Urine filter membrane photographed through a 4× microscope objective.
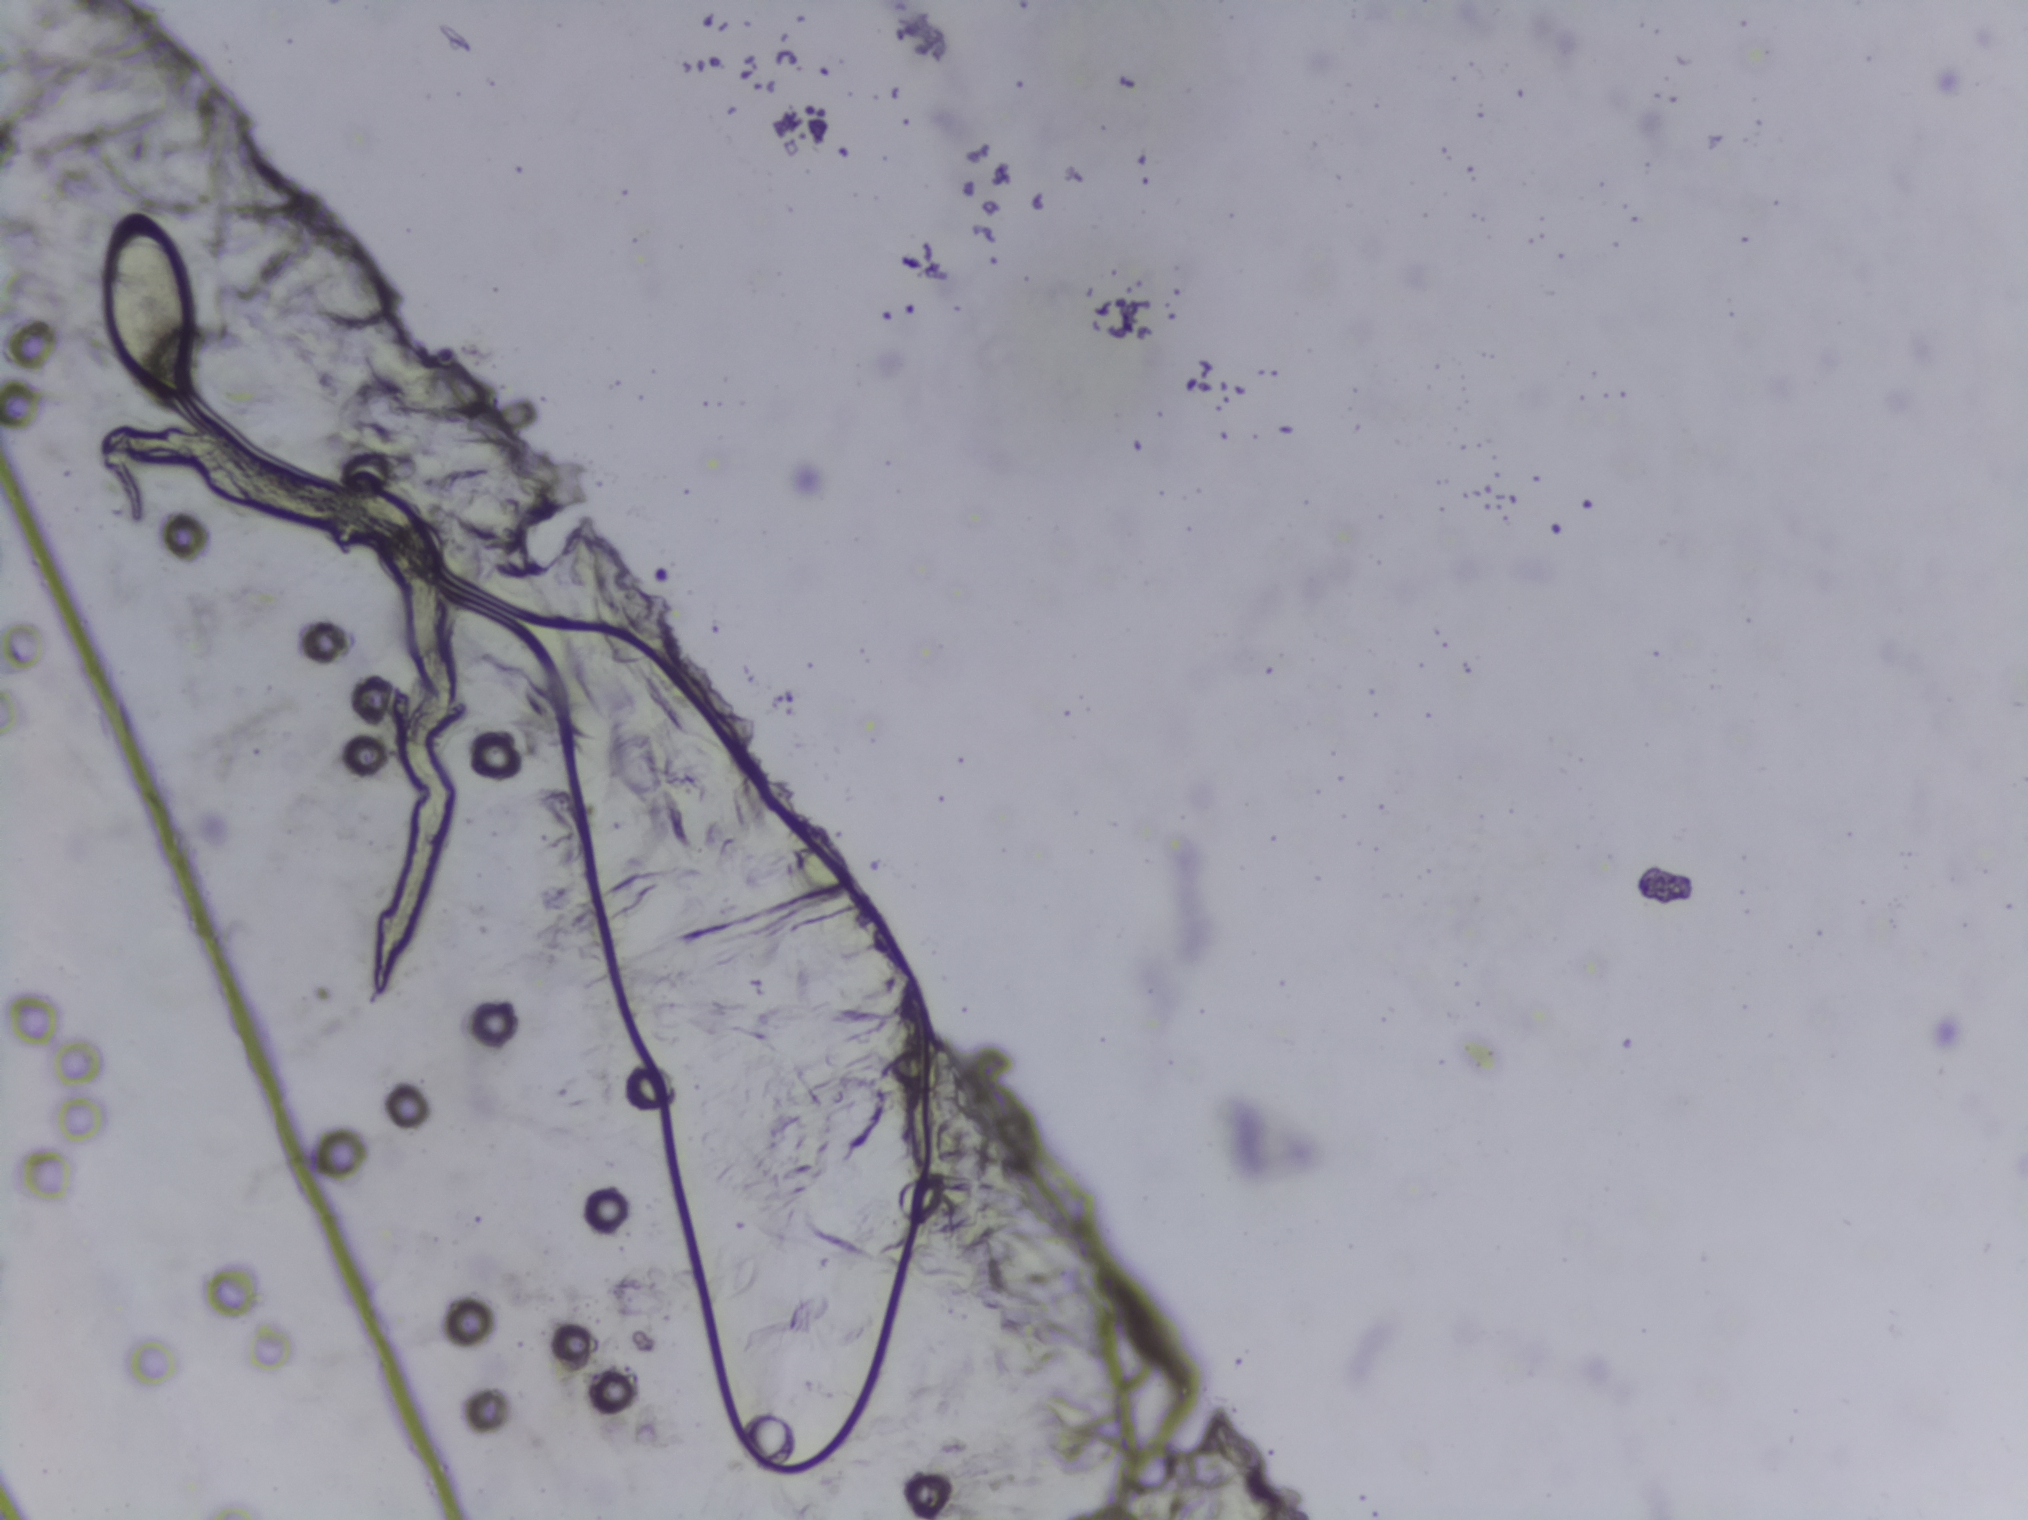
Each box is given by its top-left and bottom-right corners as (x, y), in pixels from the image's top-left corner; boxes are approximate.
Areas outlined as Schistosoma eggs:
1. top-left (101, 213), bottom-right (190, 405)
An outlined area can hold more than one egg.